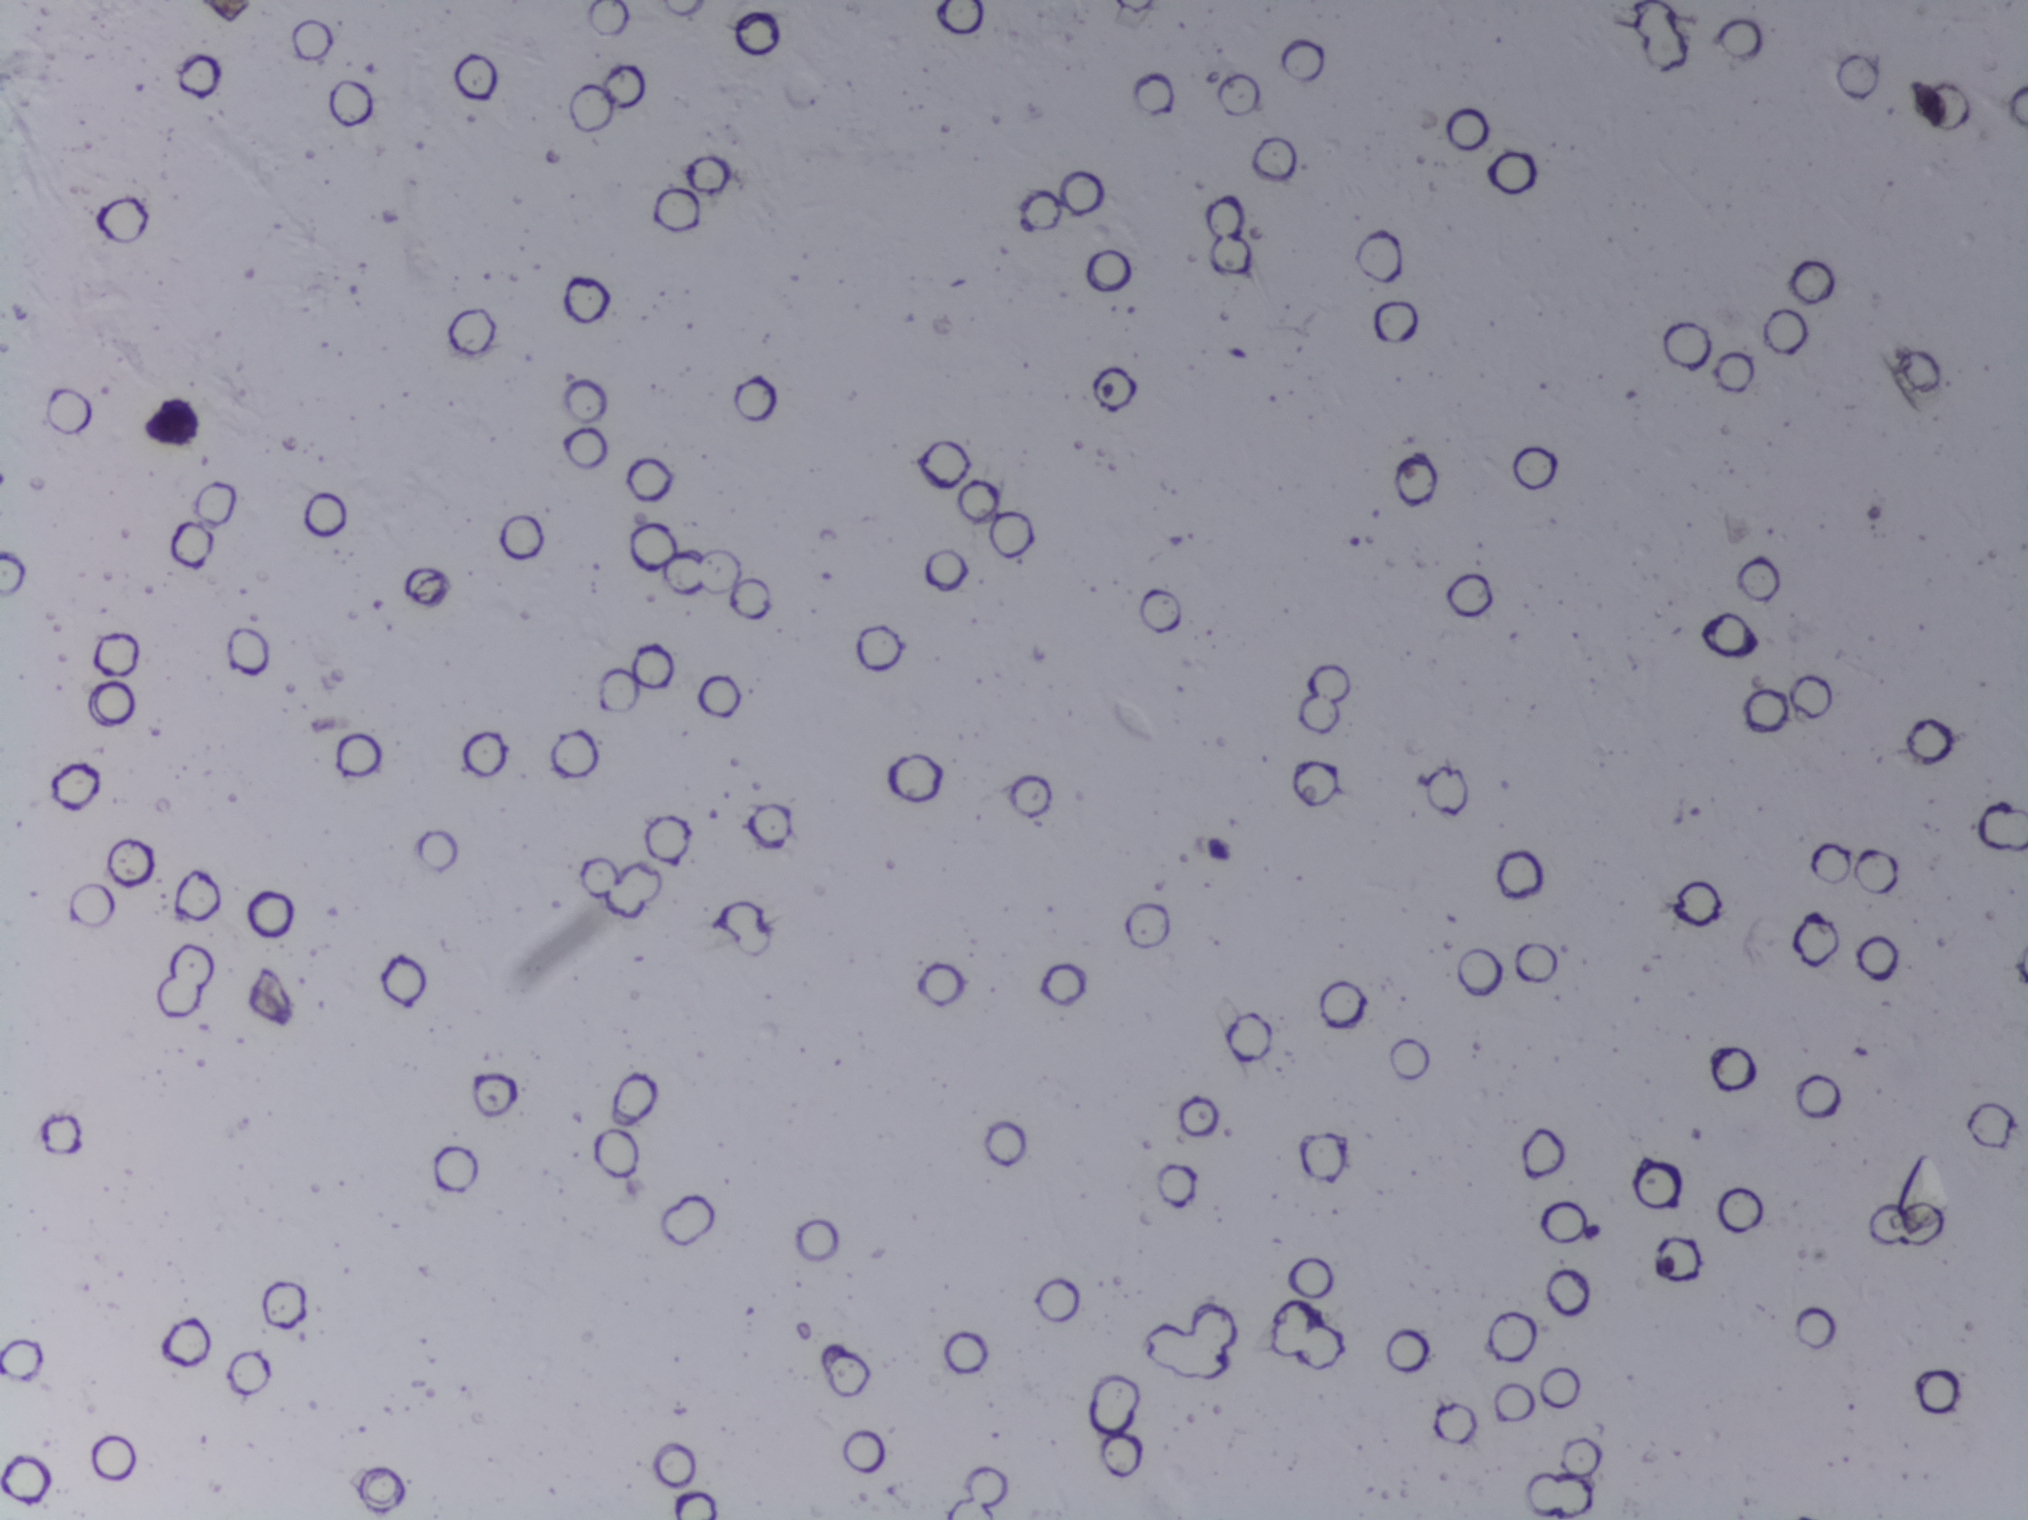
Urine filtration membrane under a 4× objective, photographed by an automated digital microscope.
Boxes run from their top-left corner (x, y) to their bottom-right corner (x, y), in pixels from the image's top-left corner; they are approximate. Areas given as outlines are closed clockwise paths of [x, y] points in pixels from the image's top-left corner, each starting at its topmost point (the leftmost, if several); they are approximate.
No Schistosoma egg is outlined in this image's expert annotation.